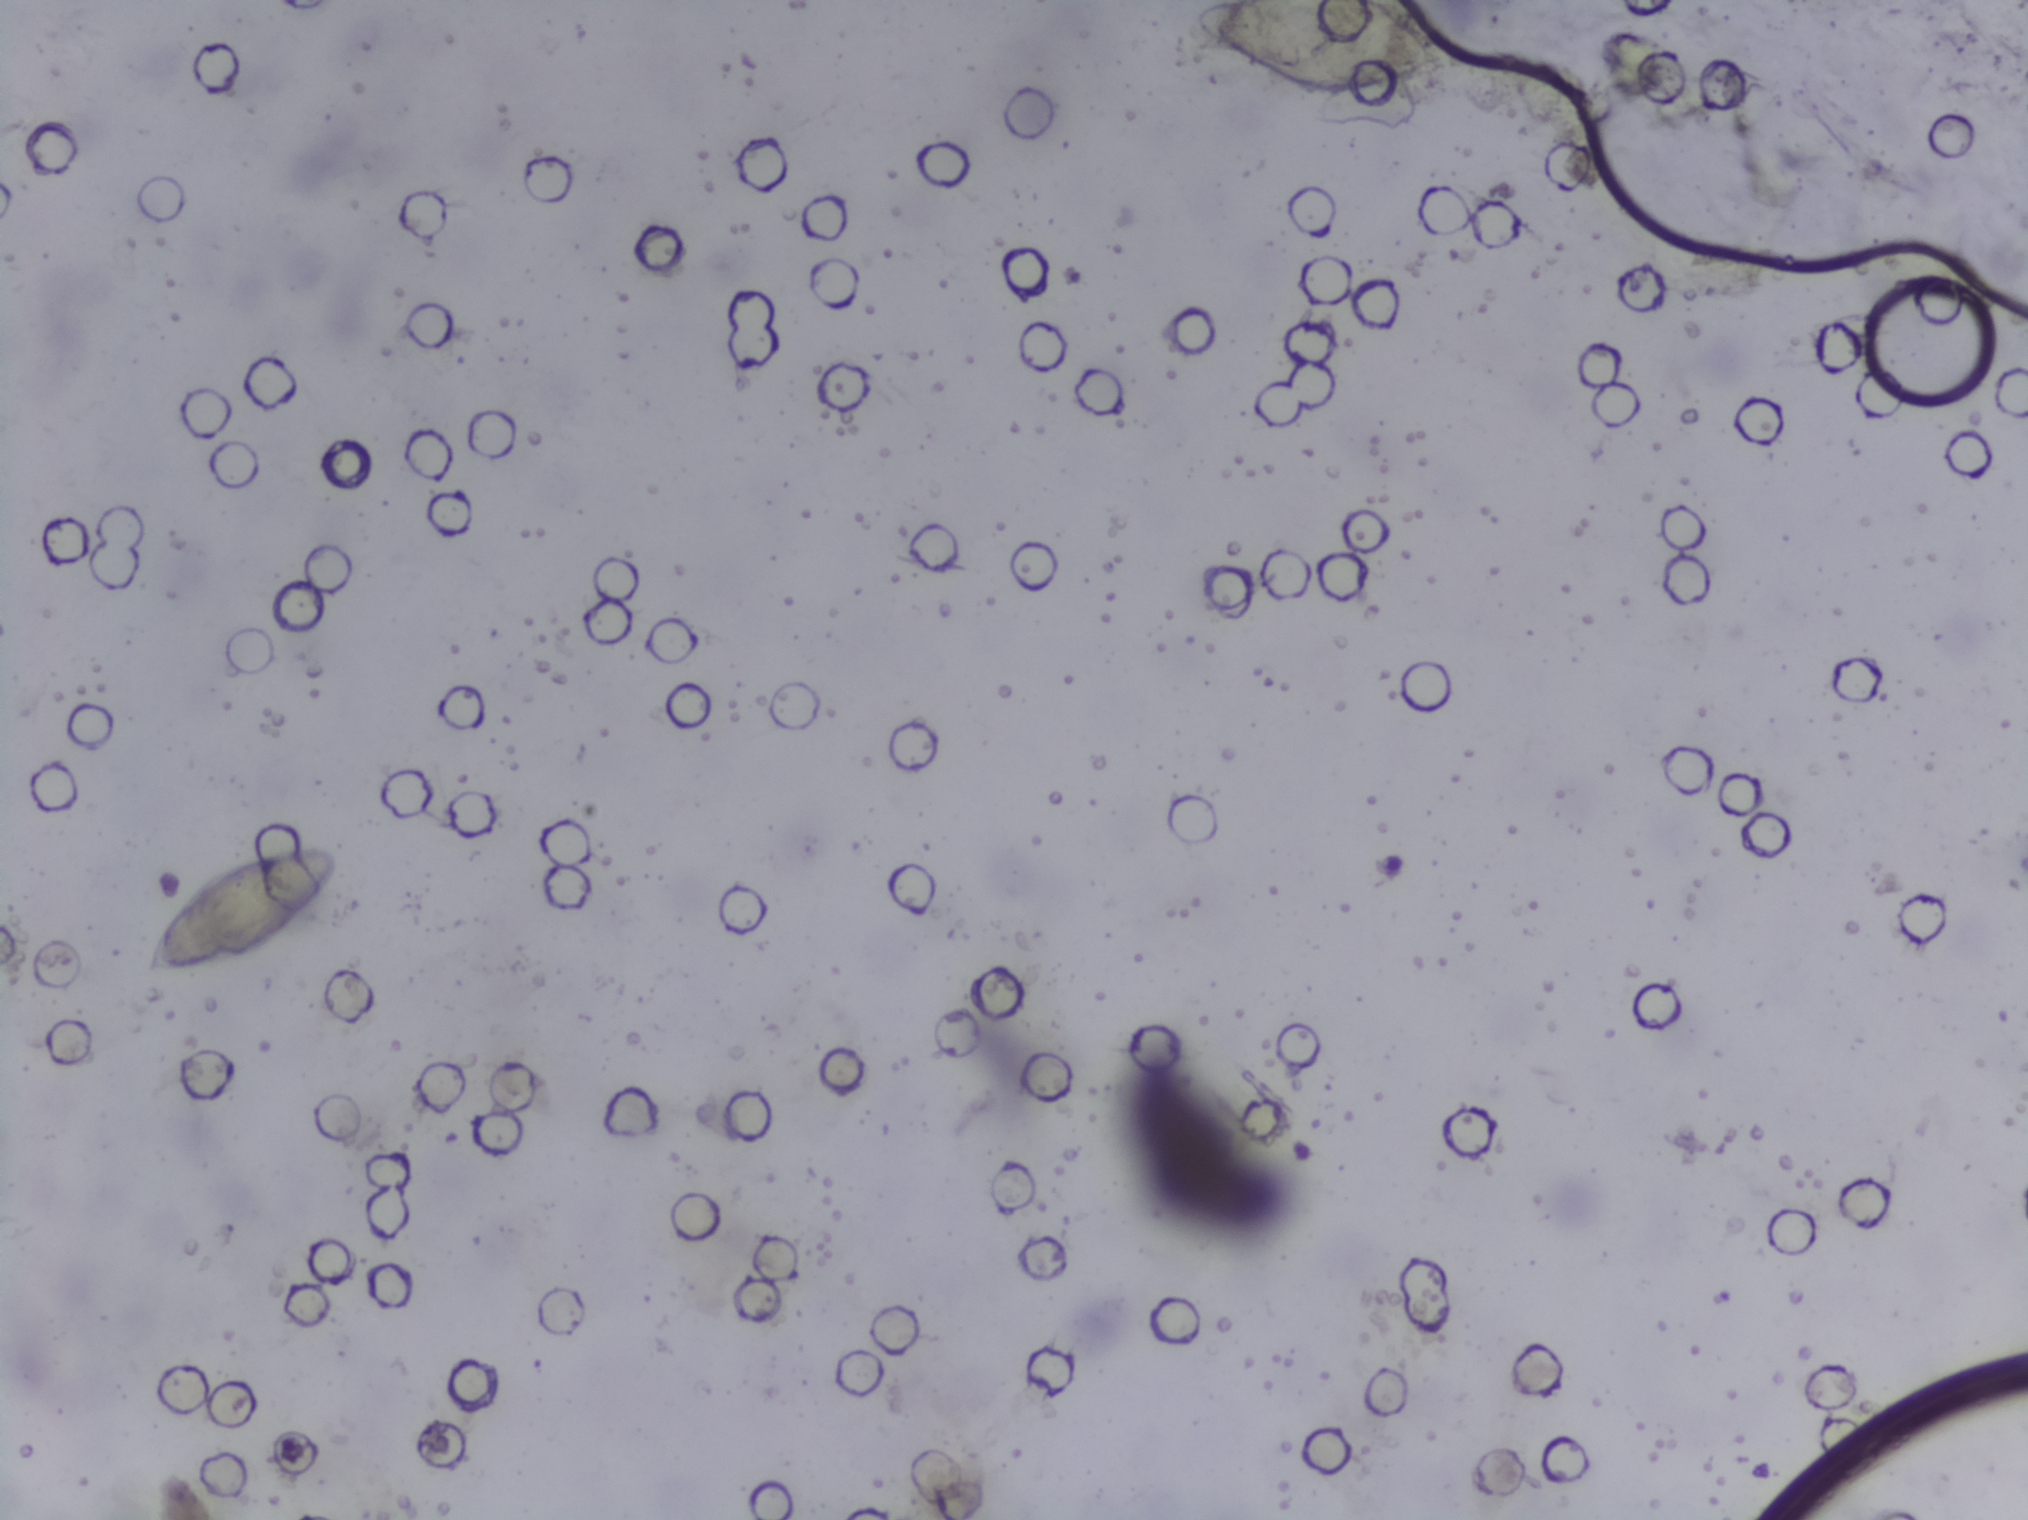
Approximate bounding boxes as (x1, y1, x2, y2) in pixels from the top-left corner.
Findings: two areas outlined as Schistosoma eggs. Locations: (143, 841, 339, 975); (1193, 0, 1447, 105) (reaching the top edge of the frame). An outlined area can hold more than one egg. Any one outlined egg may, rarely, be S. mansoni rather than S. haematobium.
Photomicrograph of a urine filtration membrane, 4× objective.